Photomicrograph of a urine filtration membrane, 4× objective.
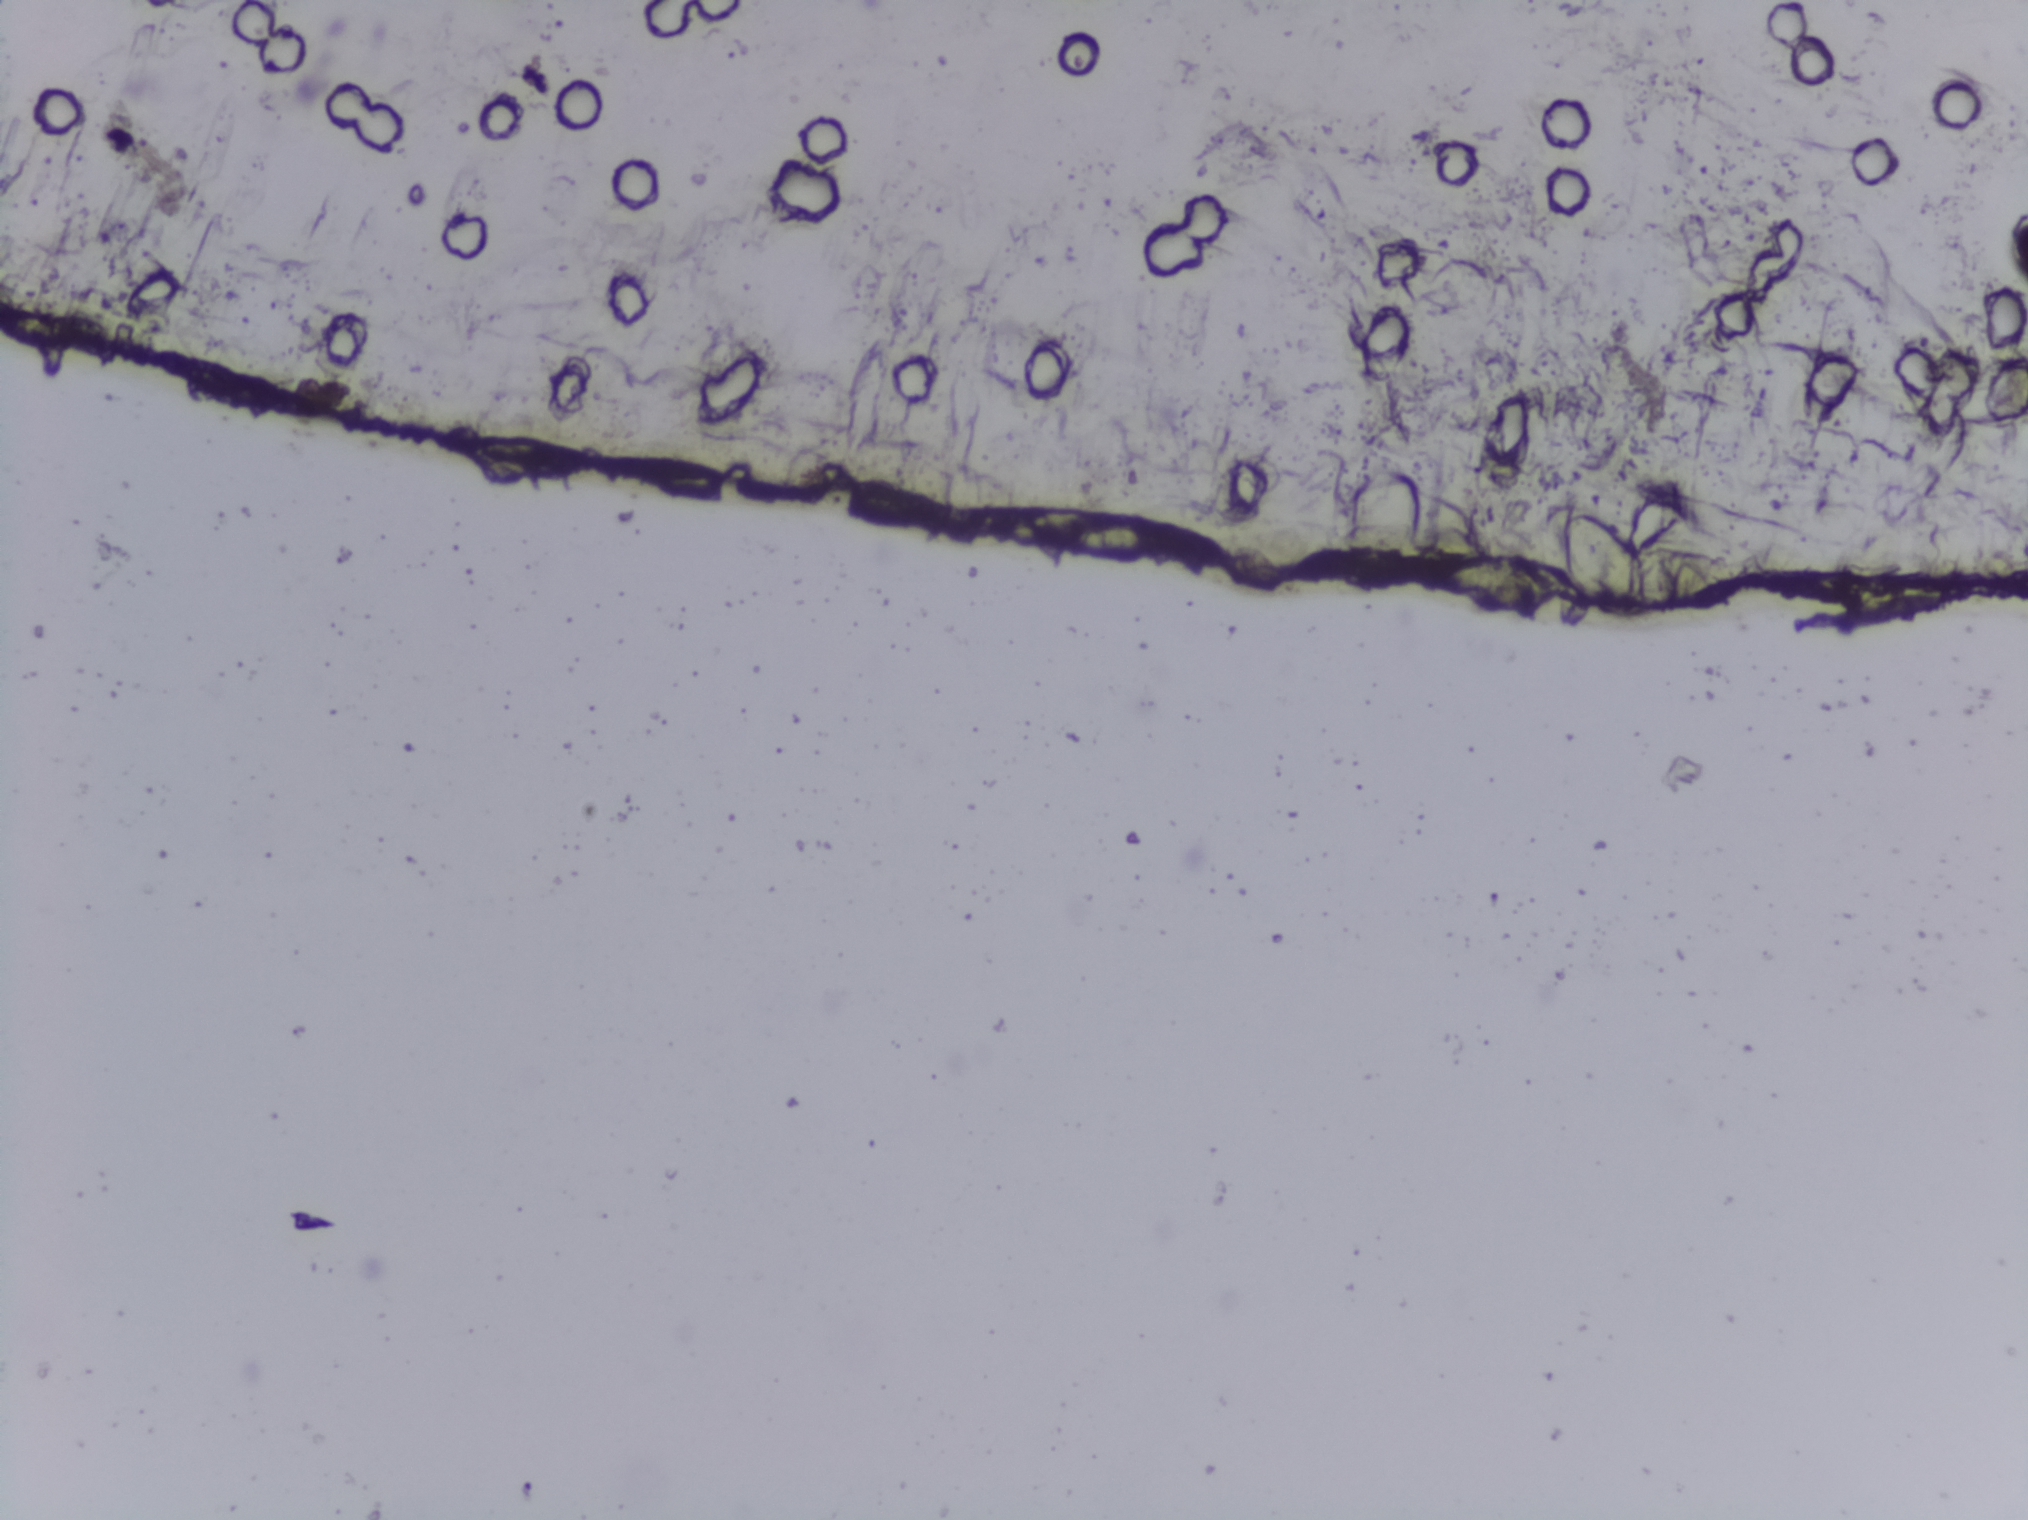
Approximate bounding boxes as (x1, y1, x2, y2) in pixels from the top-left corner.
Schistosoma eggs: none outlined.